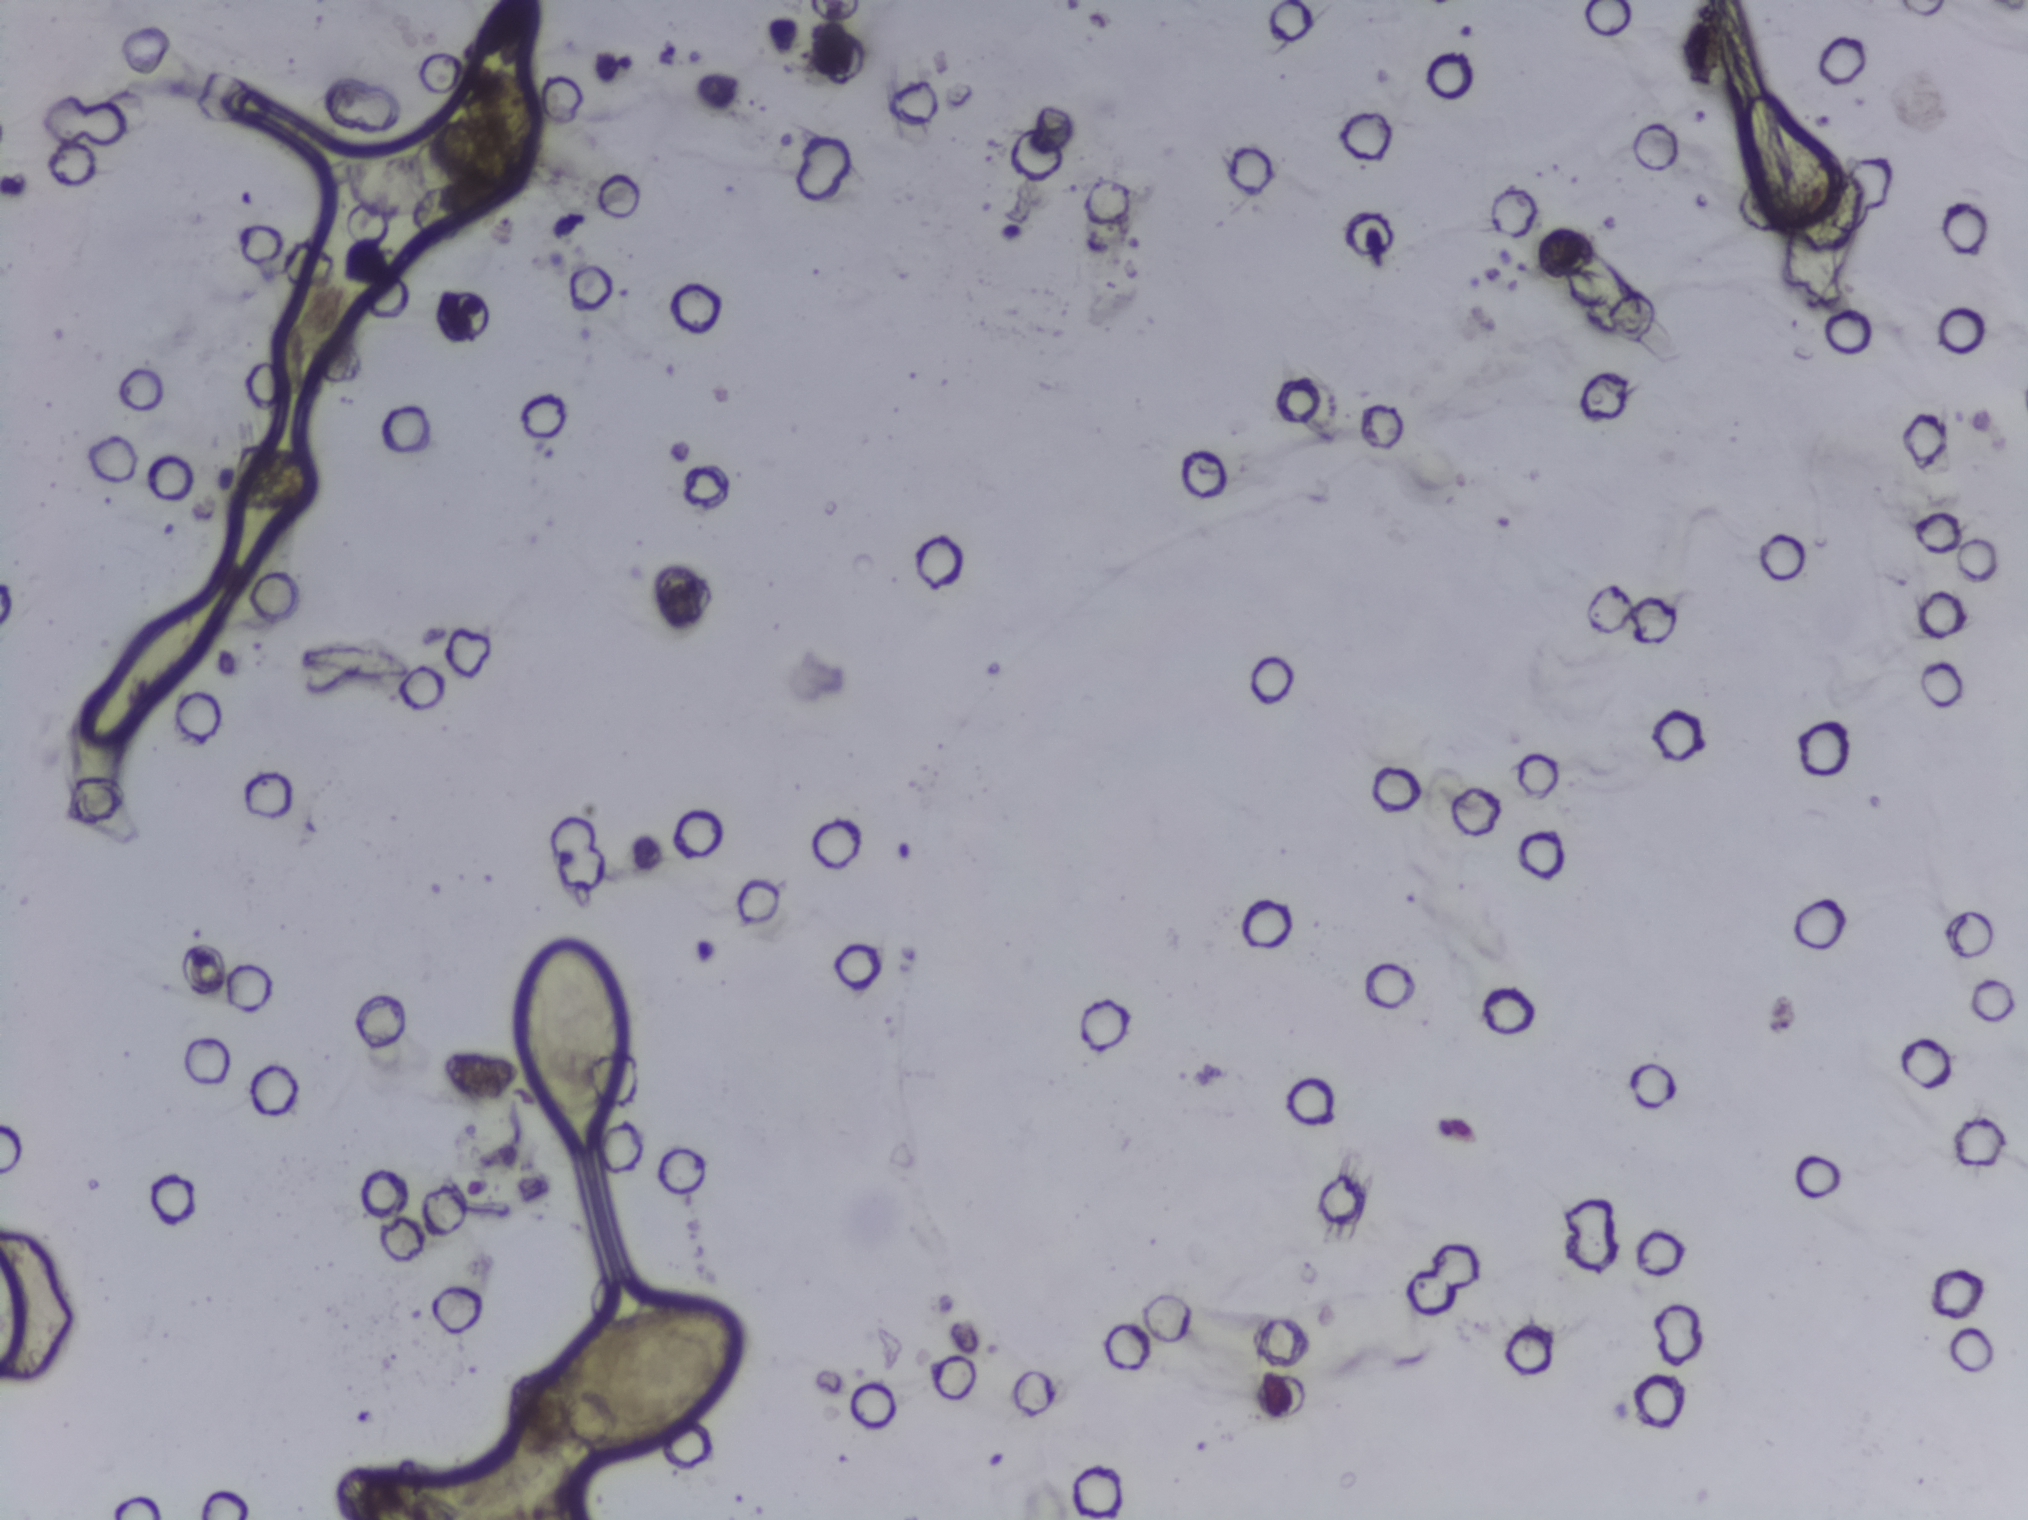
Photomicrograph of a urine filtration membrane, 4× objective. Field of view: about 1.5 mm wide and 1.1 mm high.
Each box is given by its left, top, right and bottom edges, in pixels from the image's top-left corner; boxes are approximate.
Schistosoma eggs, outlined areas: (left=510, top=1301, right=744, bottom=1446); (left=527, top=937, right=627, bottom=1152). Eggs that touch can end up inside the same outlined area.